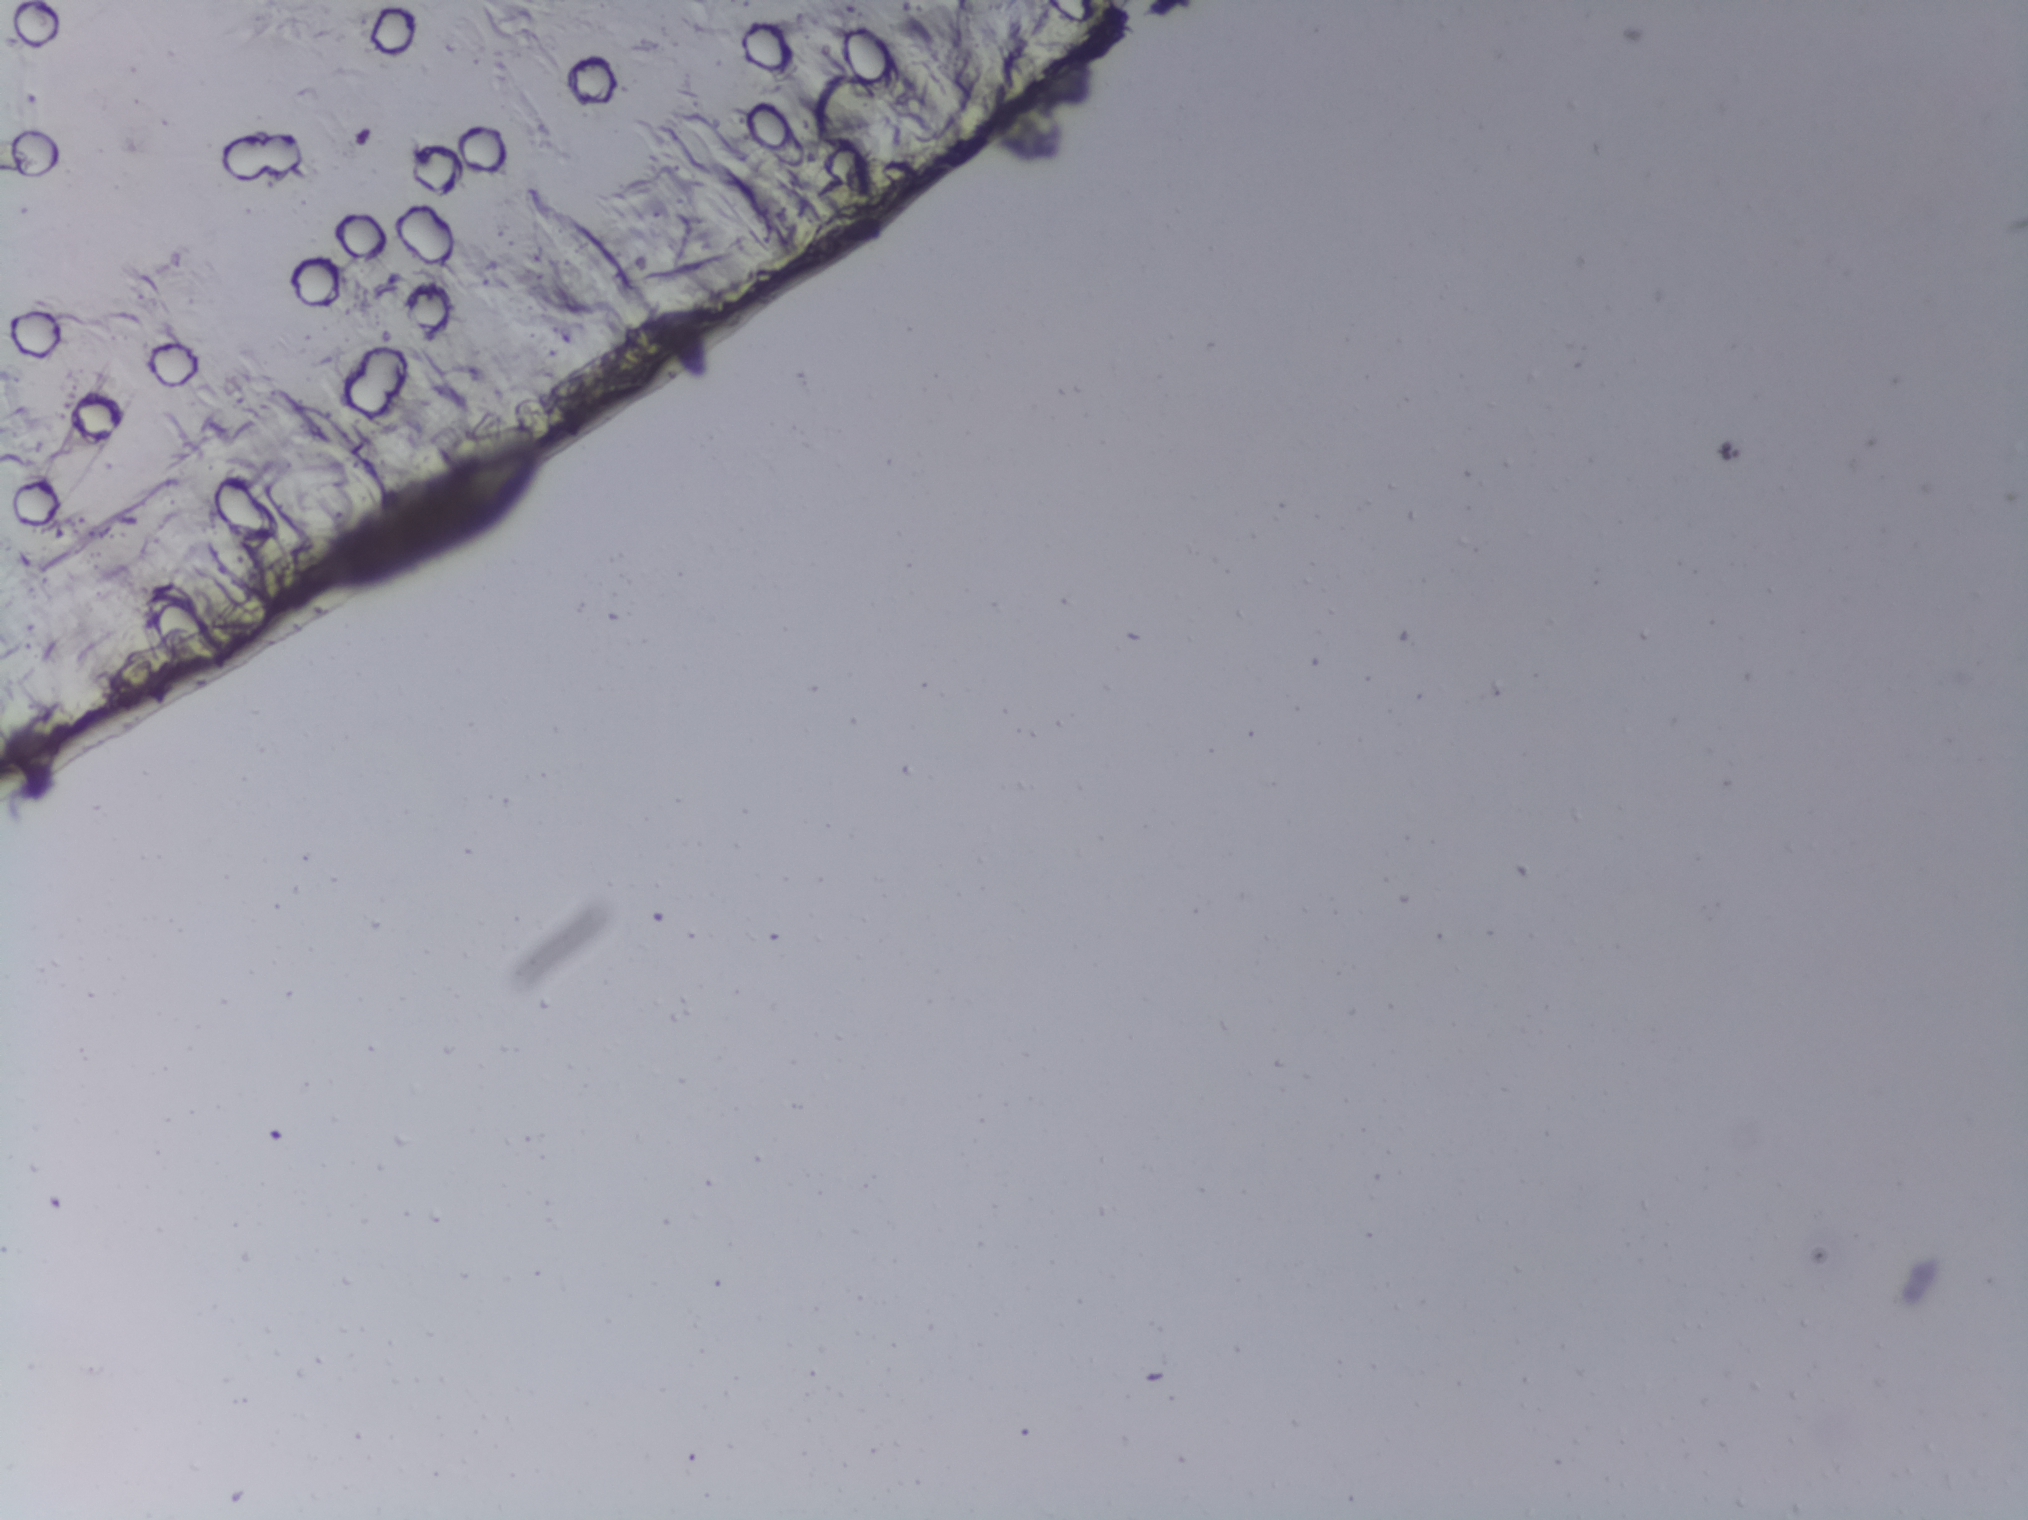
Urine filter membrane photographed through a 4× microscope objective.
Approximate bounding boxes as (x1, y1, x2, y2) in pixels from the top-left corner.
No area of this image was outlined as a Schistosoma egg.